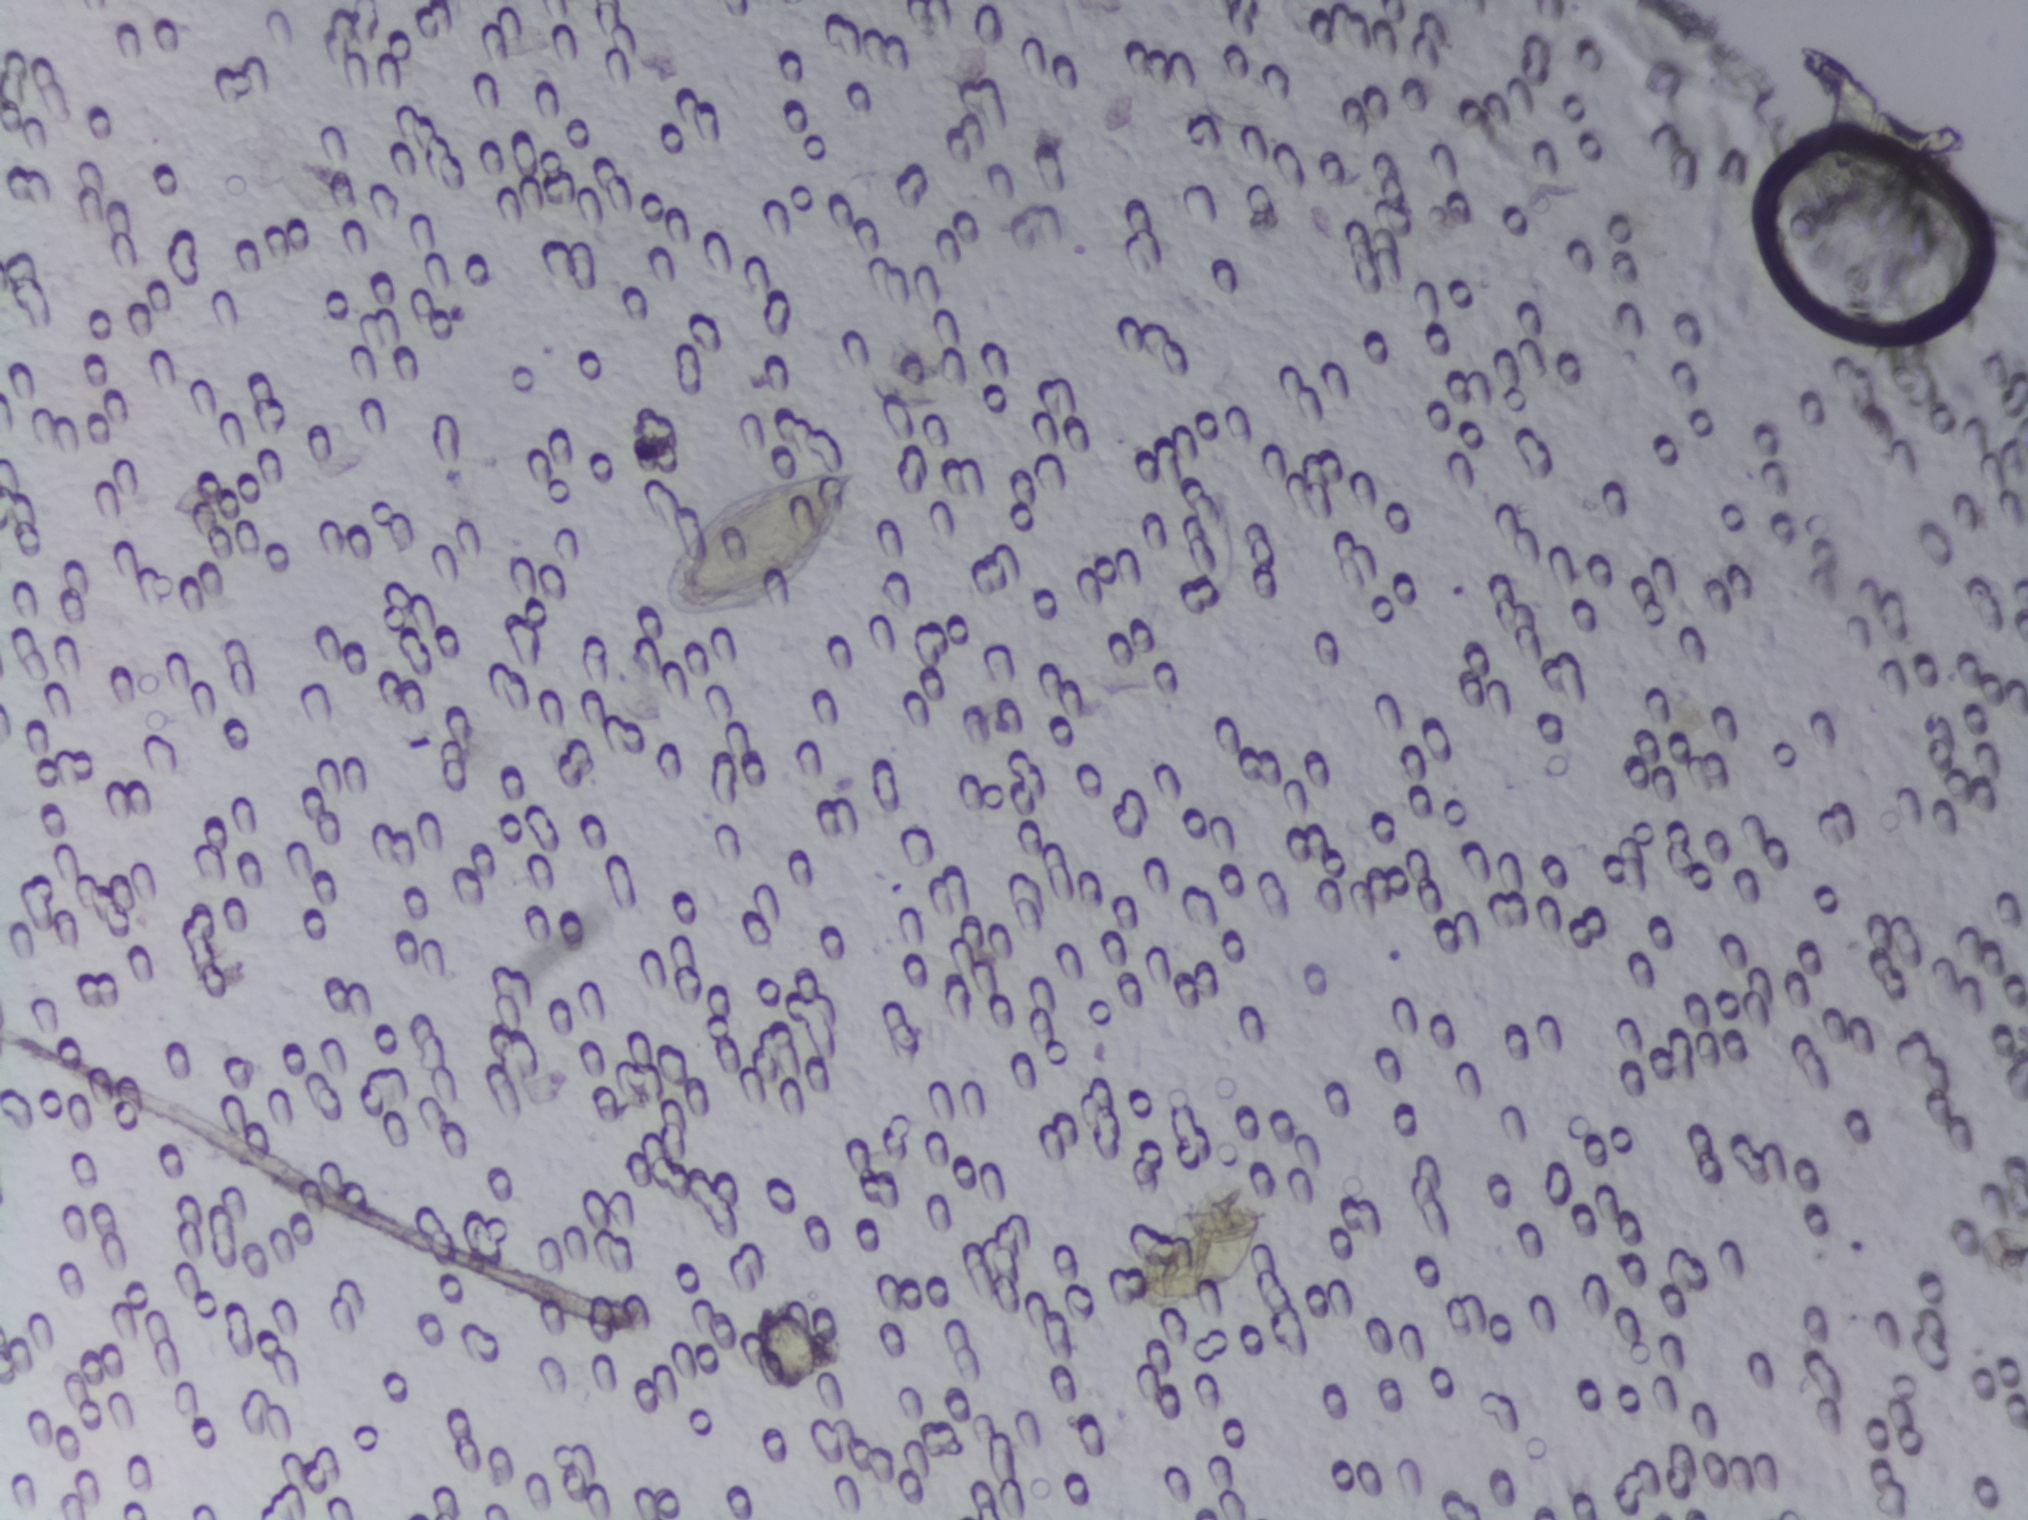
Urine filtration membrane under a 4× objective, photographed by an automated digital microscope.
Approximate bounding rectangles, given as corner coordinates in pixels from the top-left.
Two areas of this image are outlined as Schistosoma eggs, from left to right: (x1=652, y1=440, x2=868, y2=646) and (x1=1122, y1=1183, x2=1279, y2=1344). An outlined area can hold more than one egg.